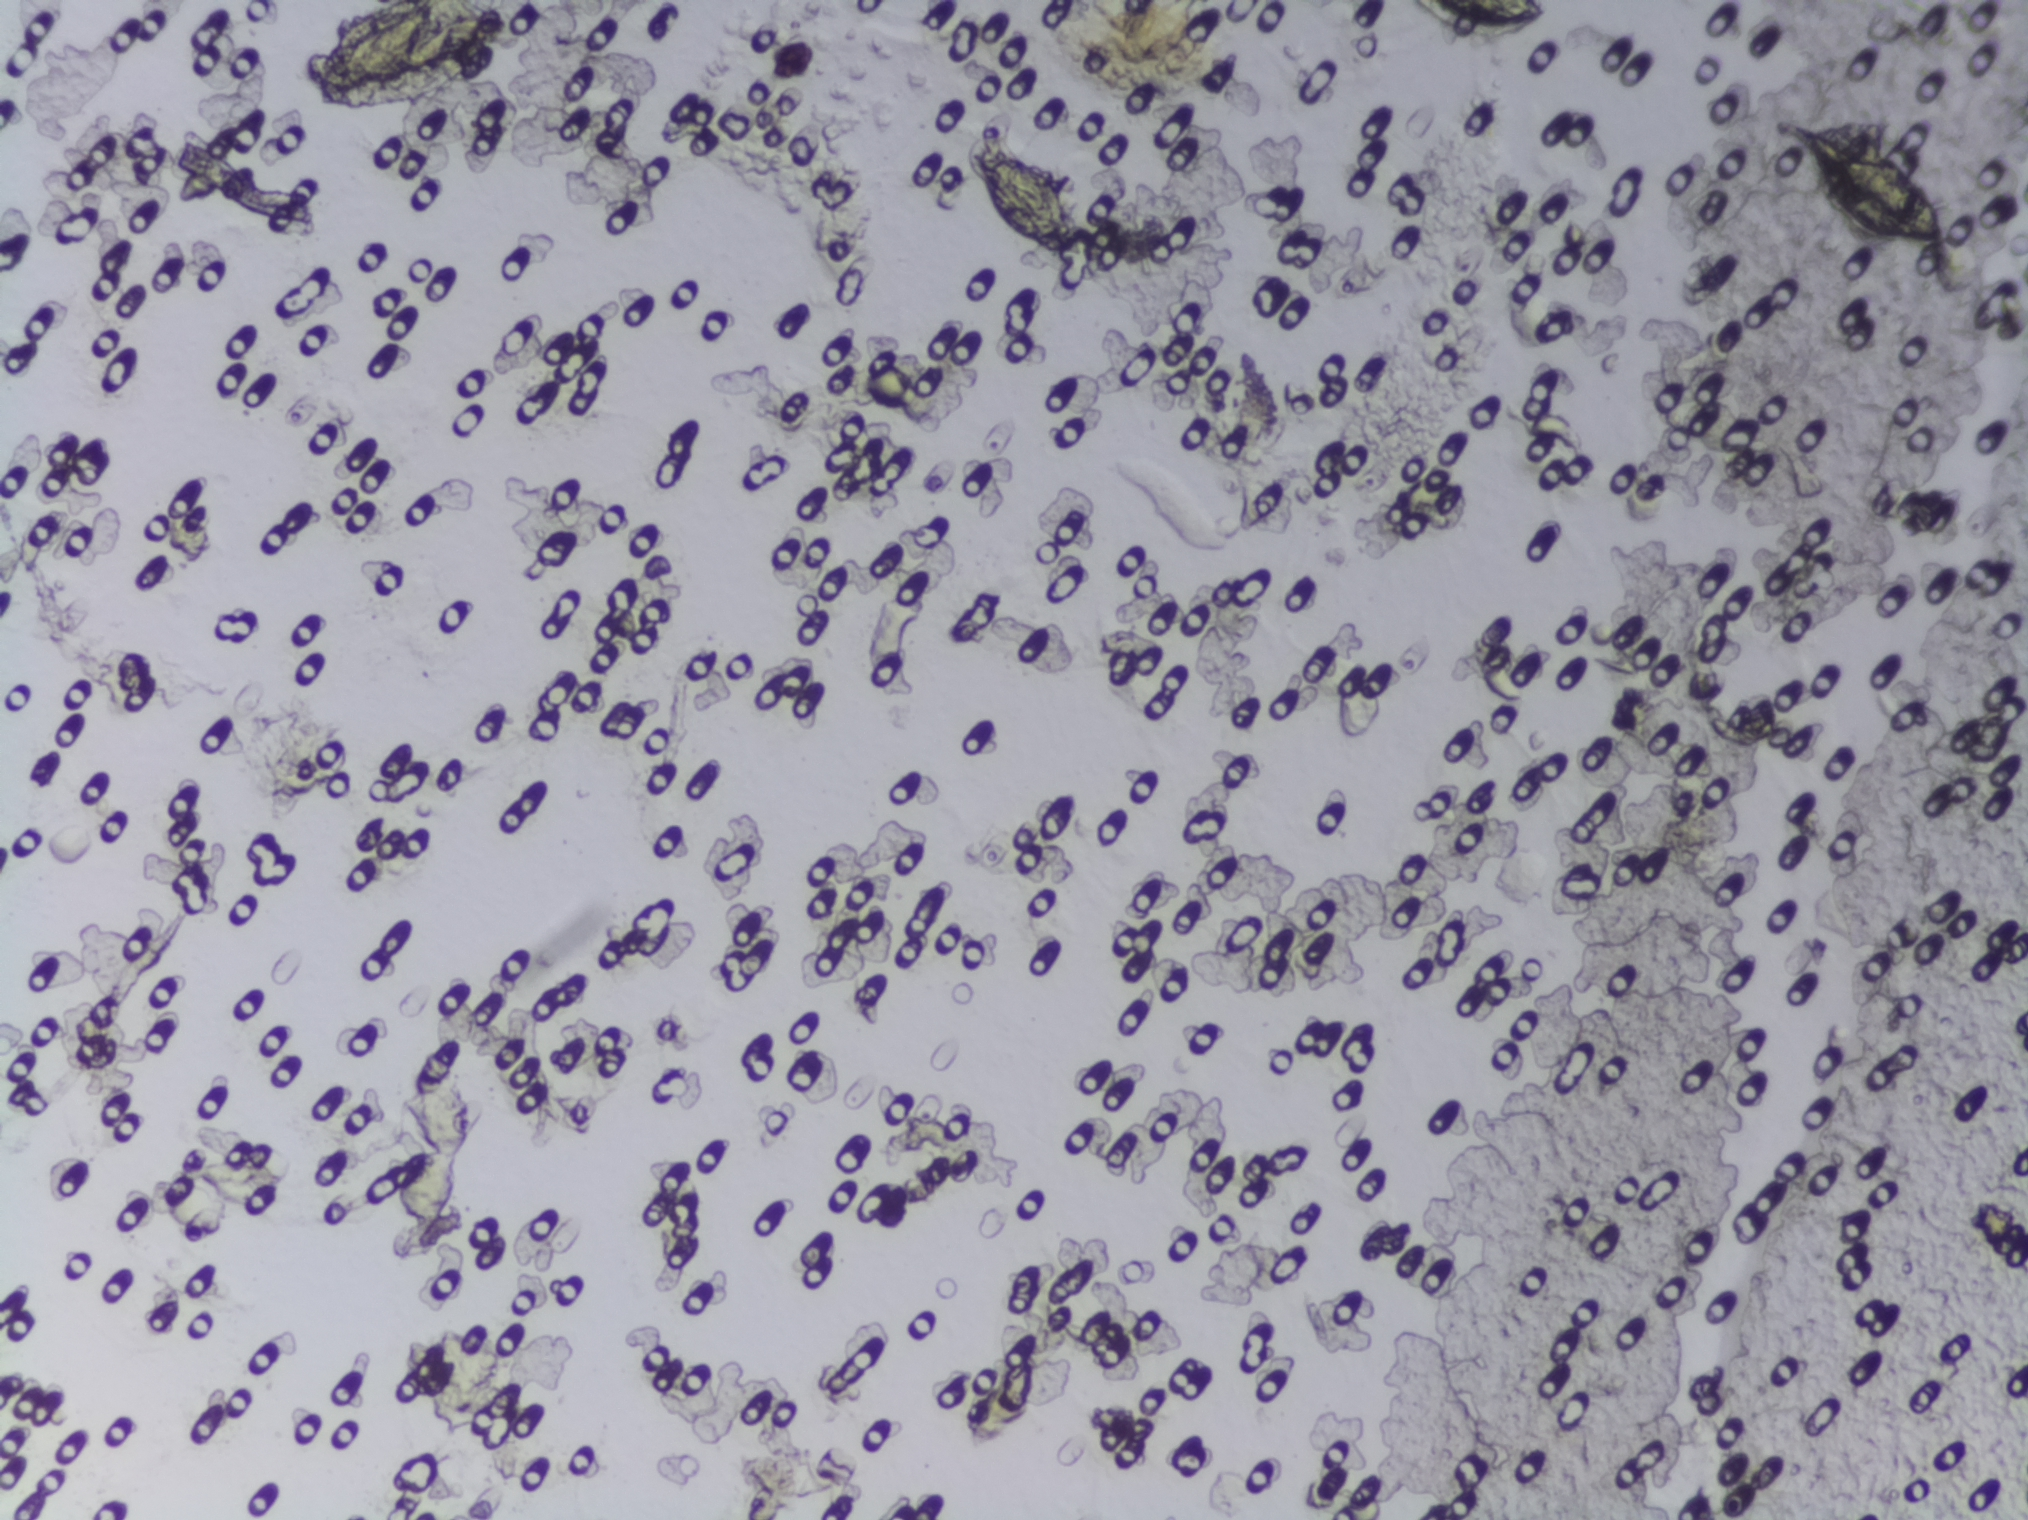
Urine filter membrane photographed through a 4× microscope objective. Field of view: about 1.5 mm wide and 1.1 mm high.
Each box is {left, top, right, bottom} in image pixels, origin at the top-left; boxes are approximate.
Schistosoma egg areas, outlined: {304, 0, 511, 111} (reaching the top edge of the frame); {974, 141, 1086, 265}; {1418, 0, 1554, 31} (reaching the top edge of the frame); {1771, 116, 1950, 250}. Eggs that touch can end up inside the same outlined area.